Urine filter membrane photographed through a 4× microscope objective. Field of view: about 1.5 mm wide and 1.1 mm high.
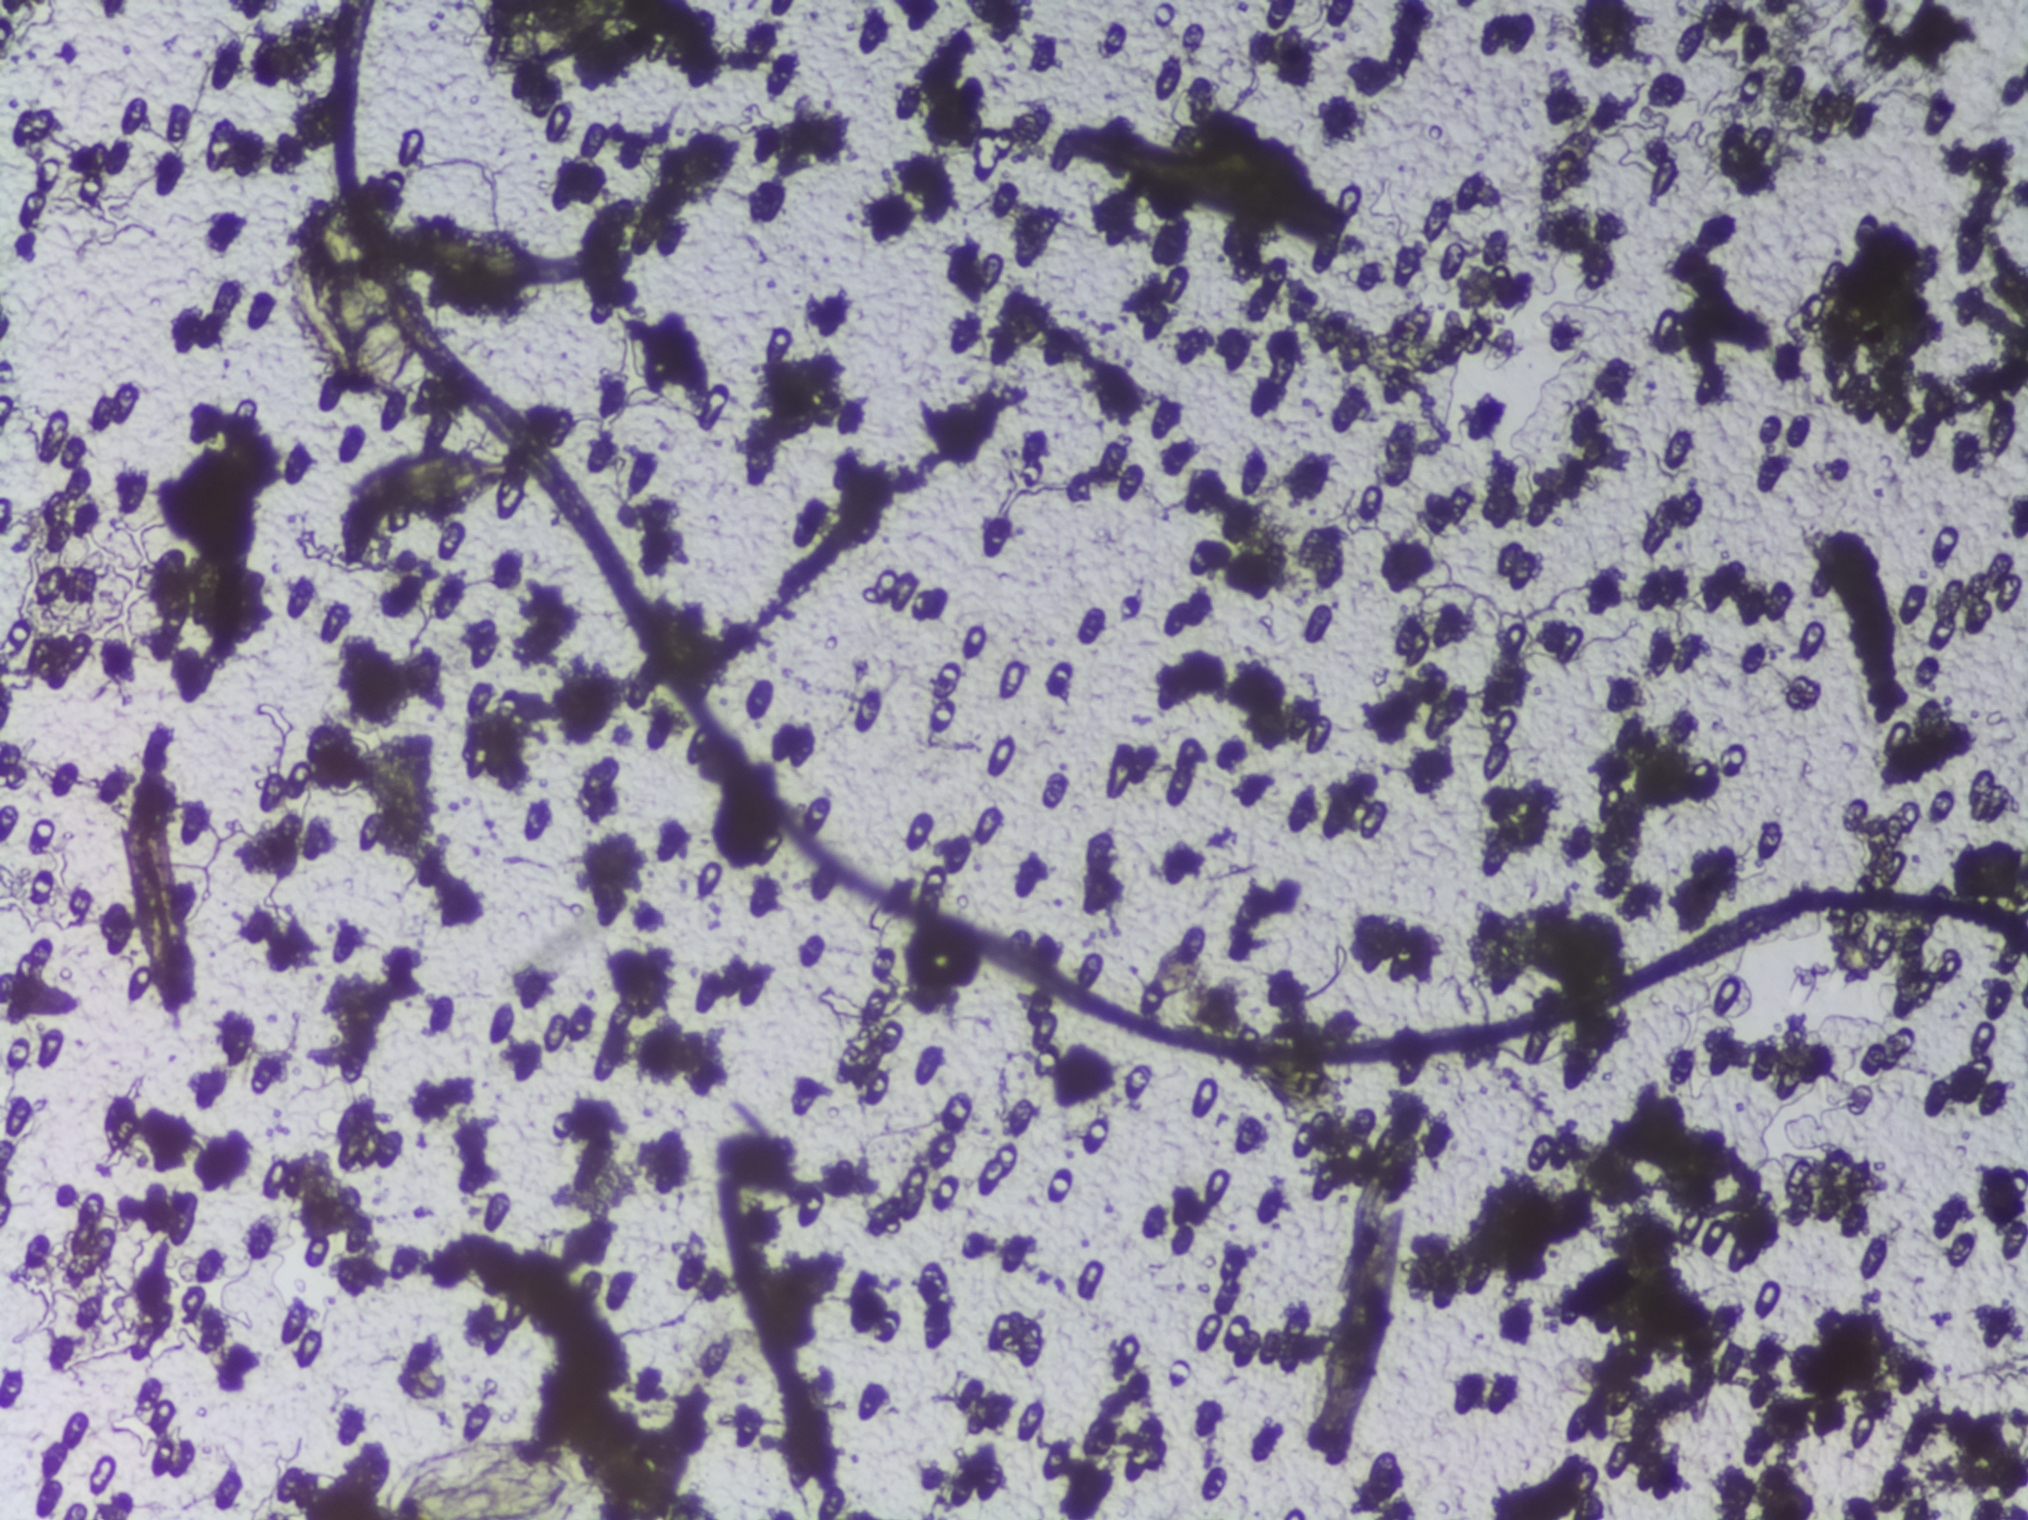
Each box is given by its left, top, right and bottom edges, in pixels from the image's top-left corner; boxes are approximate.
Schistosoma eggs are outlined in four areas of this image, listed from left to right: (left=298, top=191, right=391, bottom=371); (left=339, top=446, right=509, bottom=521); (left=373, top=1433, right=605, bottom=1519) (reaching the bottom edge of the frame); (left=483, top=0, right=628, bottom=68) (reaching the top edge of the frame). About 1.4% of the image's pixels are marked (the marked pixels themselves, not the boxes around them). A single outlined area may contain several eggs.